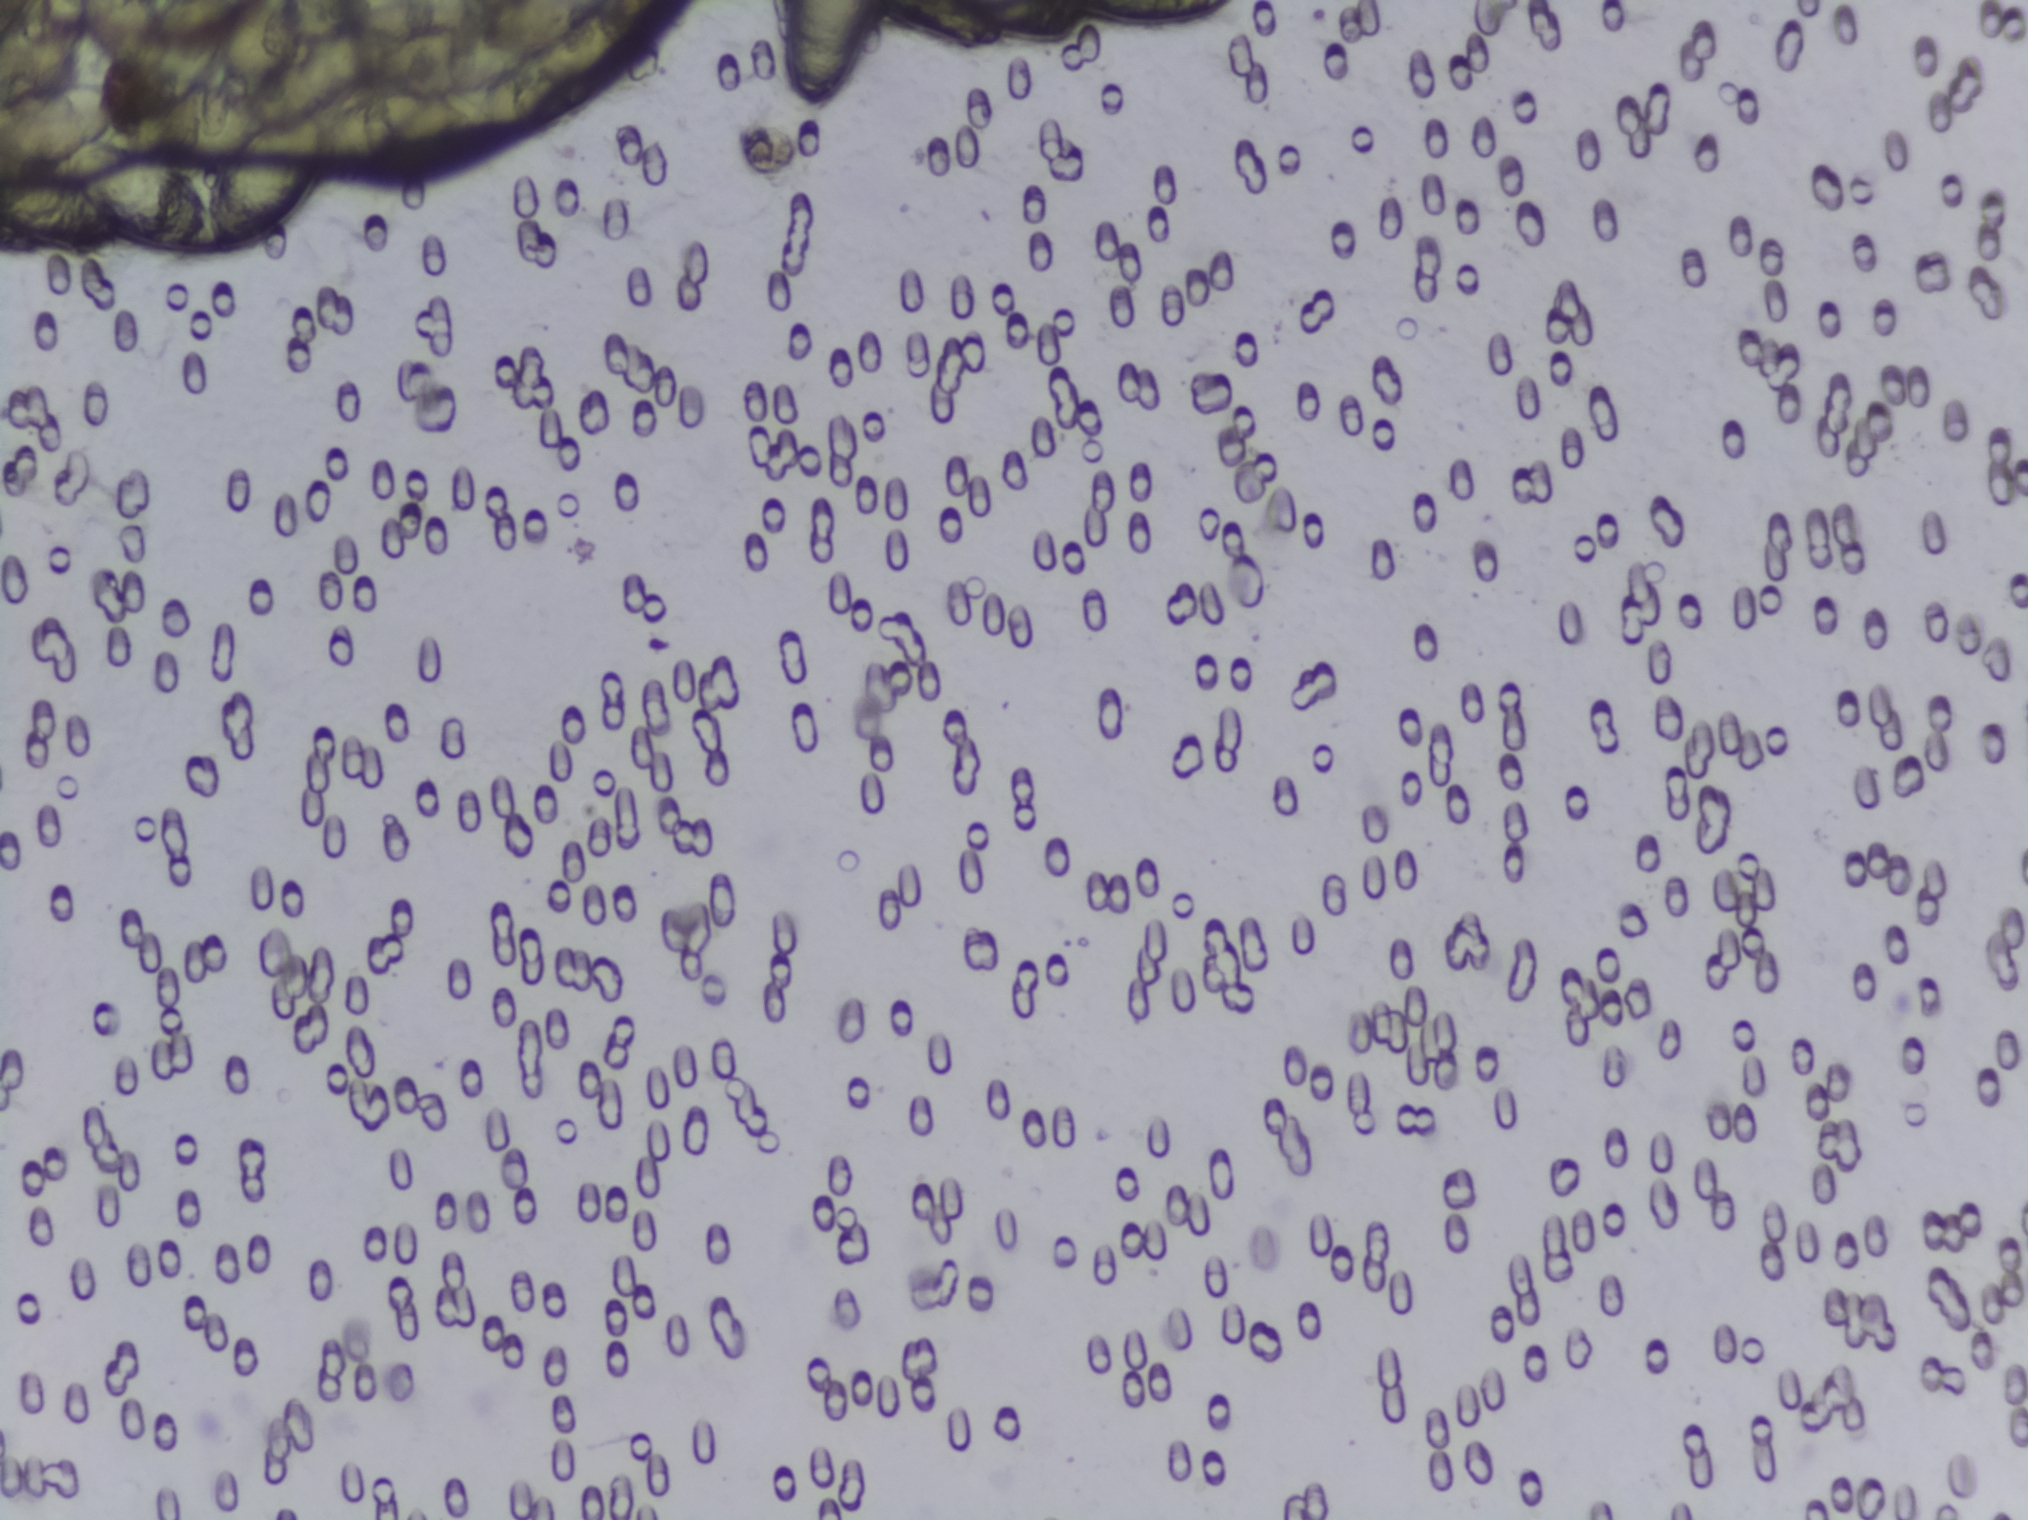
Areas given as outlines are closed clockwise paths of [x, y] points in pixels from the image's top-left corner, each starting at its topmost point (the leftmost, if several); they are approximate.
Schistosoma eggs, outlined areas: outline [0, 0], [657, 1], [631, 23], [638, 40], [624, 60], [604, 79], [584, 85], [586, 97], [575, 109], [538, 128], [502, 132], [499, 155], [475, 170], [381, 187], [348, 183], [326, 166], [304, 211], [235, 252], [170, 250], [127, 239], [100, 253], [43, 255], [20, 246], [0, 225], [0, 182], [14, 174], [72, 179], [75, 157], [46, 169], [0, 172] (a cluster of eggs; reaching the left and top edges of the frame); outline [786, 0], [1226, 0], [1203, 25], [1122, 25], [1090, 11], [1084, 28], [1055, 41], [1008, 33], [976, 46], [911, 32], [883, 11], [855, 73], [836, 92], [805, 107], [792, 104], [774, 84], [774, 45] (reaching the top edge of the frame). Eggs that touch can end up inside the same outlined area.
Photograph from an automated digital microscope: urine filter membrane, 4× objective. The field of view is about 1.5 mm × 1.1 mm.